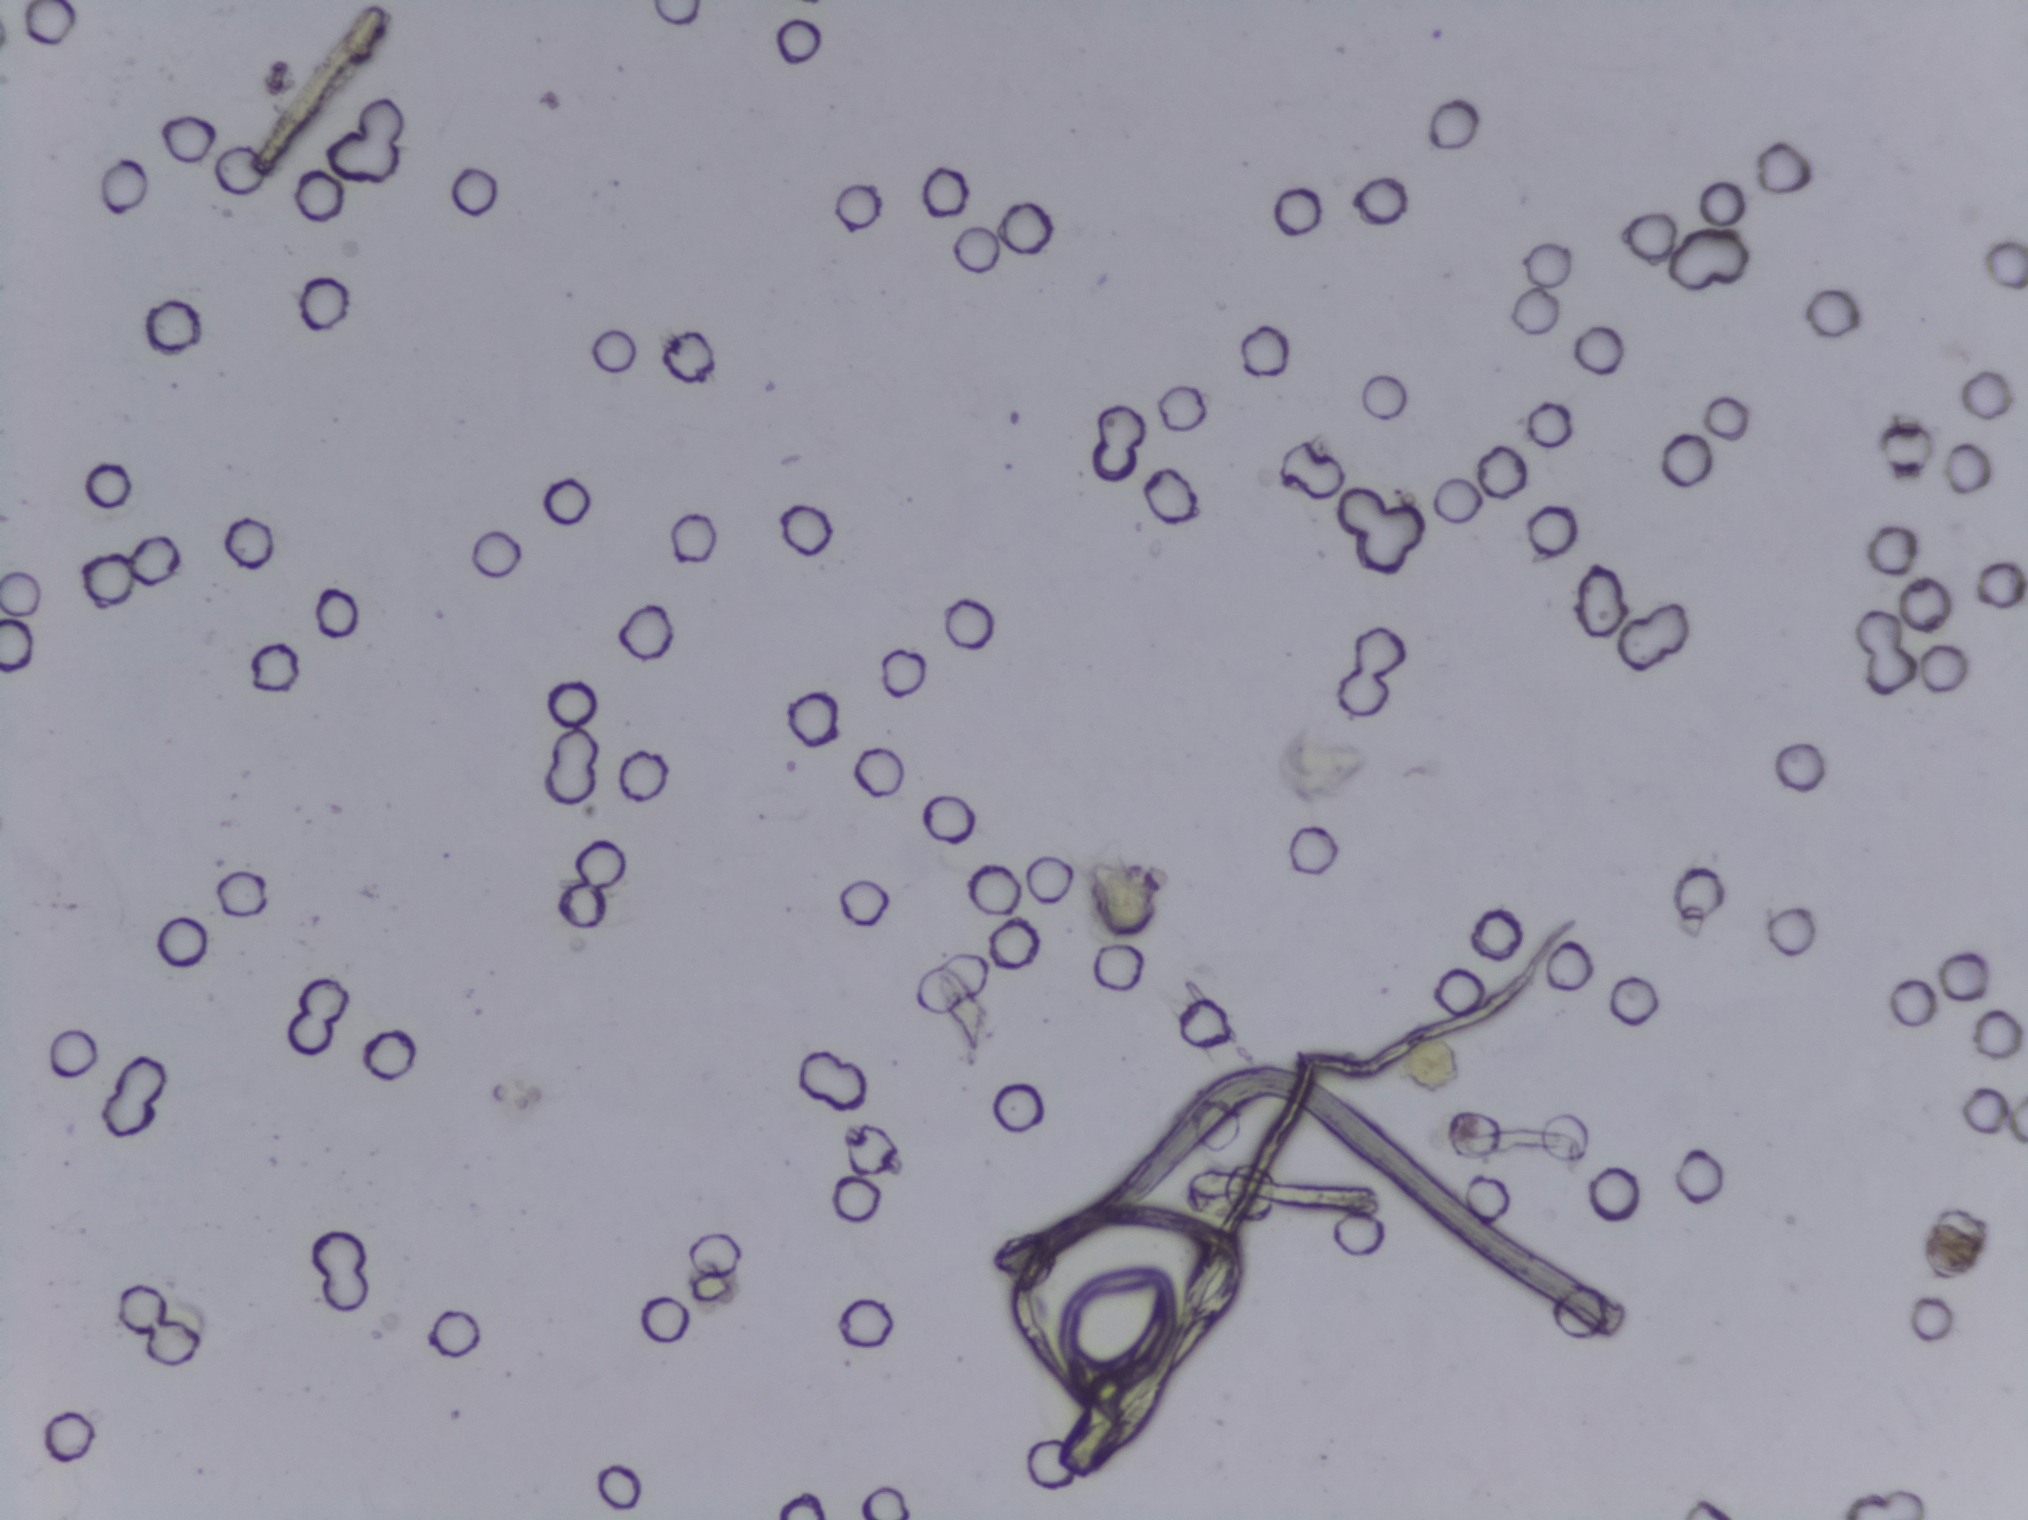
Urine filtration membrane under a 4× objective, photographed by an automated digital microscope. Field of view: about 1.5 mm wide and 1.1 mm high.
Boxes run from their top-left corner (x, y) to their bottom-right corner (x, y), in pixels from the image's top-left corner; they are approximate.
No Schistosoma egg is outlined in this image's expert annotation.